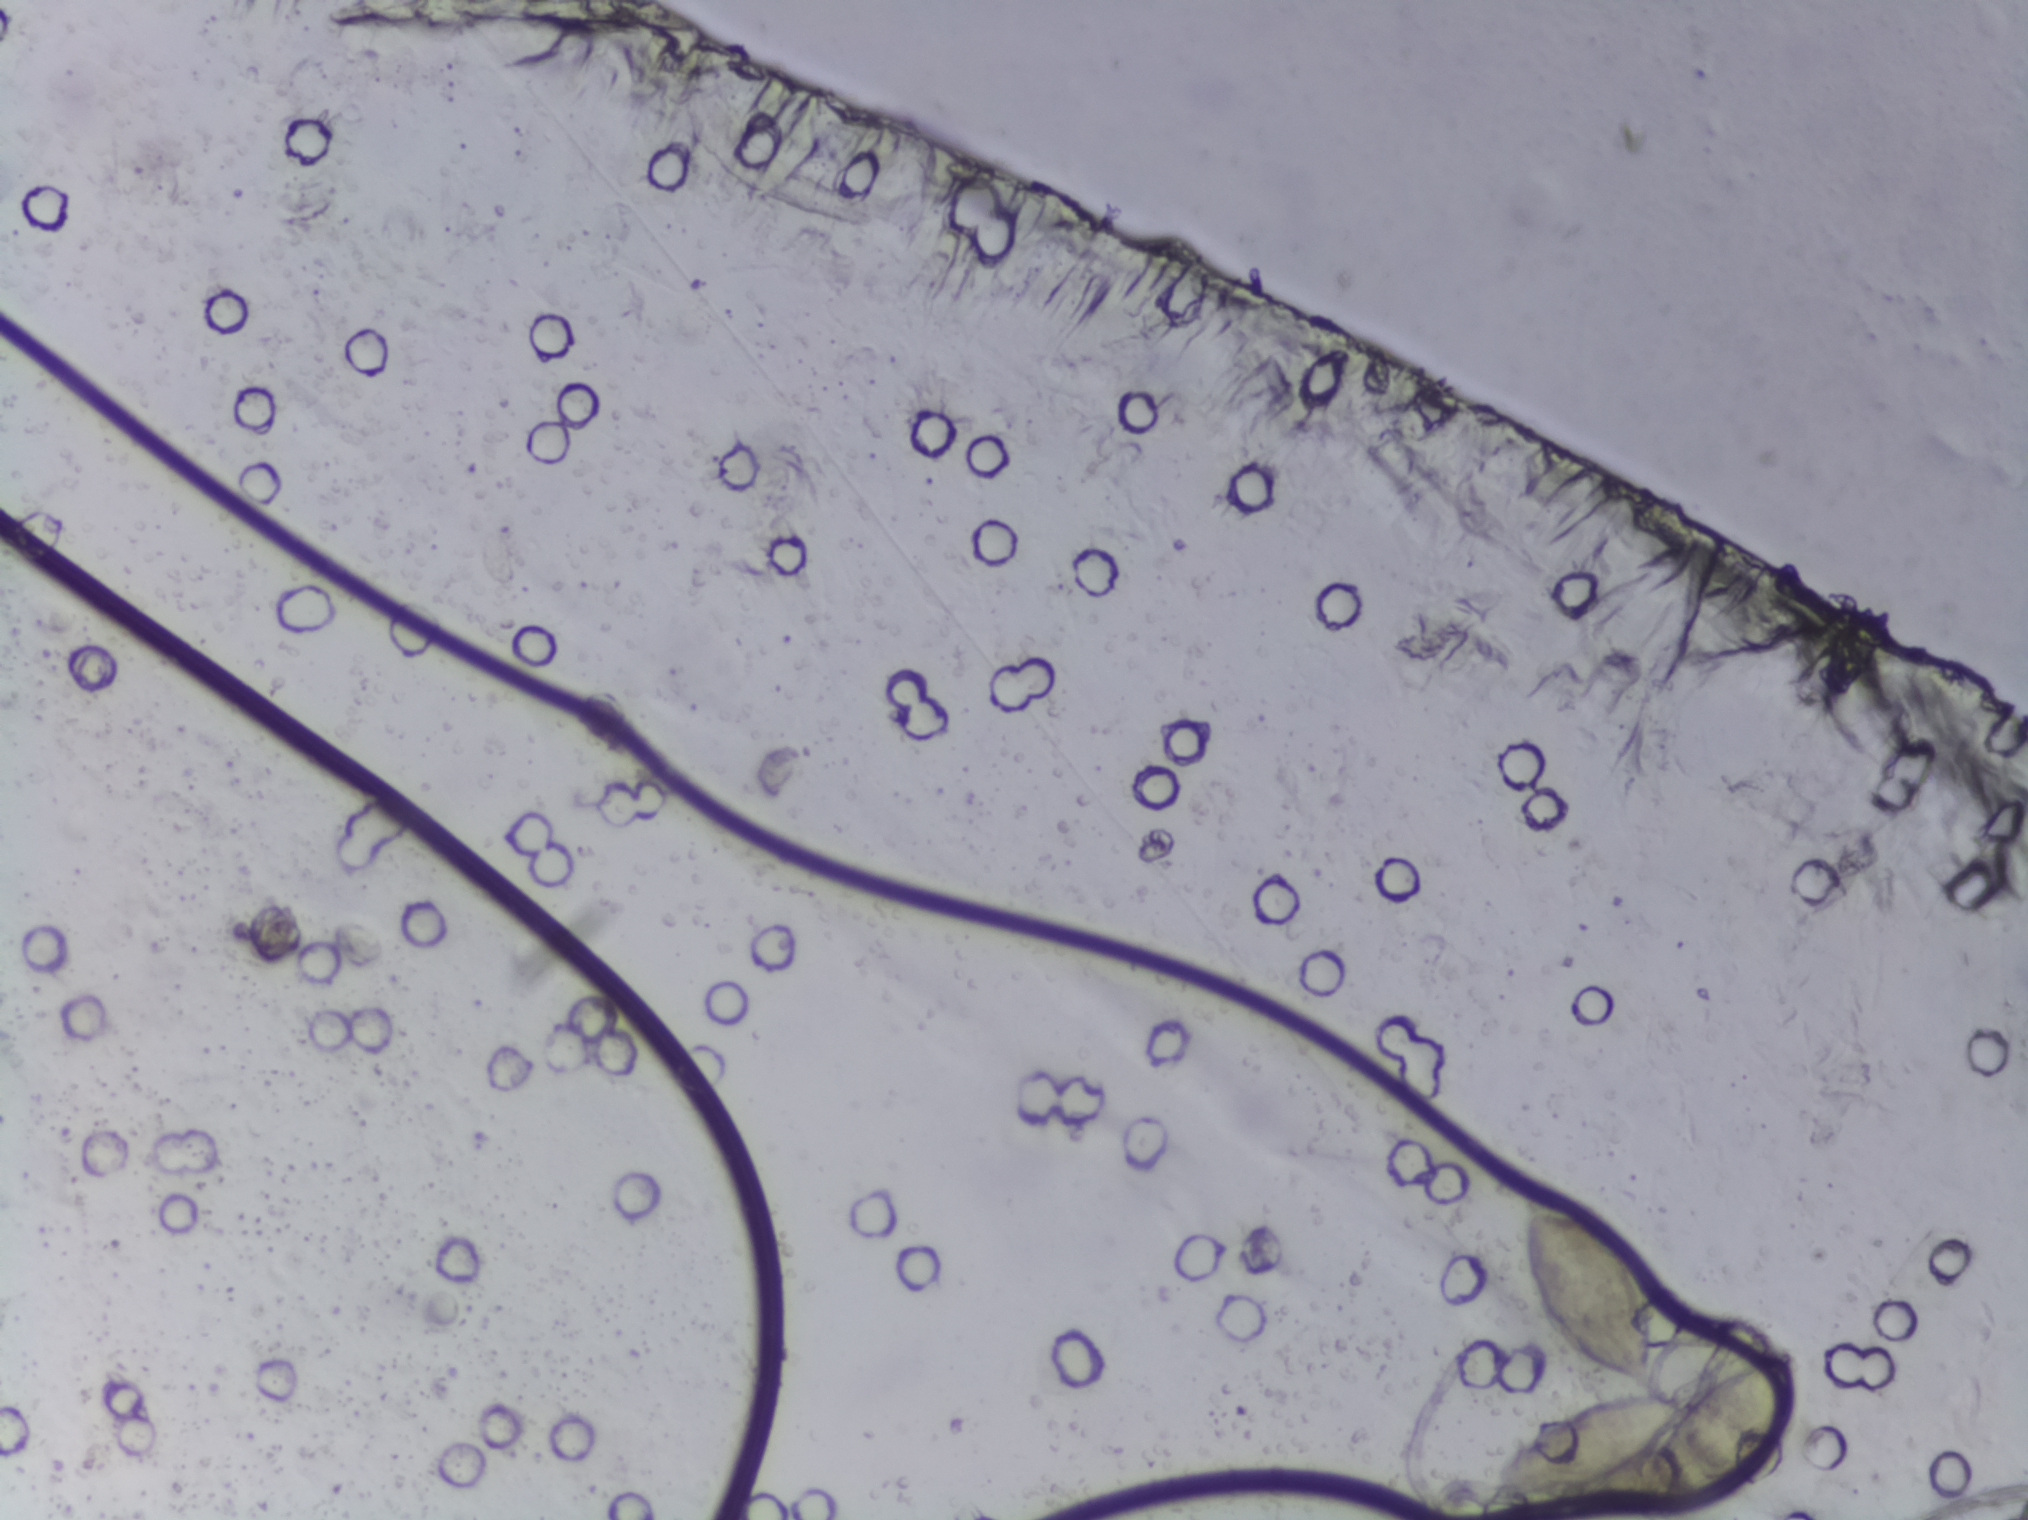
Photomicrograph of a urine filtration membrane, 4× objective.
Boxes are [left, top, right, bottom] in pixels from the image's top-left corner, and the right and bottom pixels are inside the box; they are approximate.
{"schistosoma_egg_areas_xyxy_px": [[1481, 1195, 1805, 1519]]} Area 1 holds eggs clustered together. Area 1 reaches the bottom edge of the frame.
Eggs that touch can end up inside the same outlined area. Any one outlined egg may, rarely, be S. mansoni rather than S. haematobium.